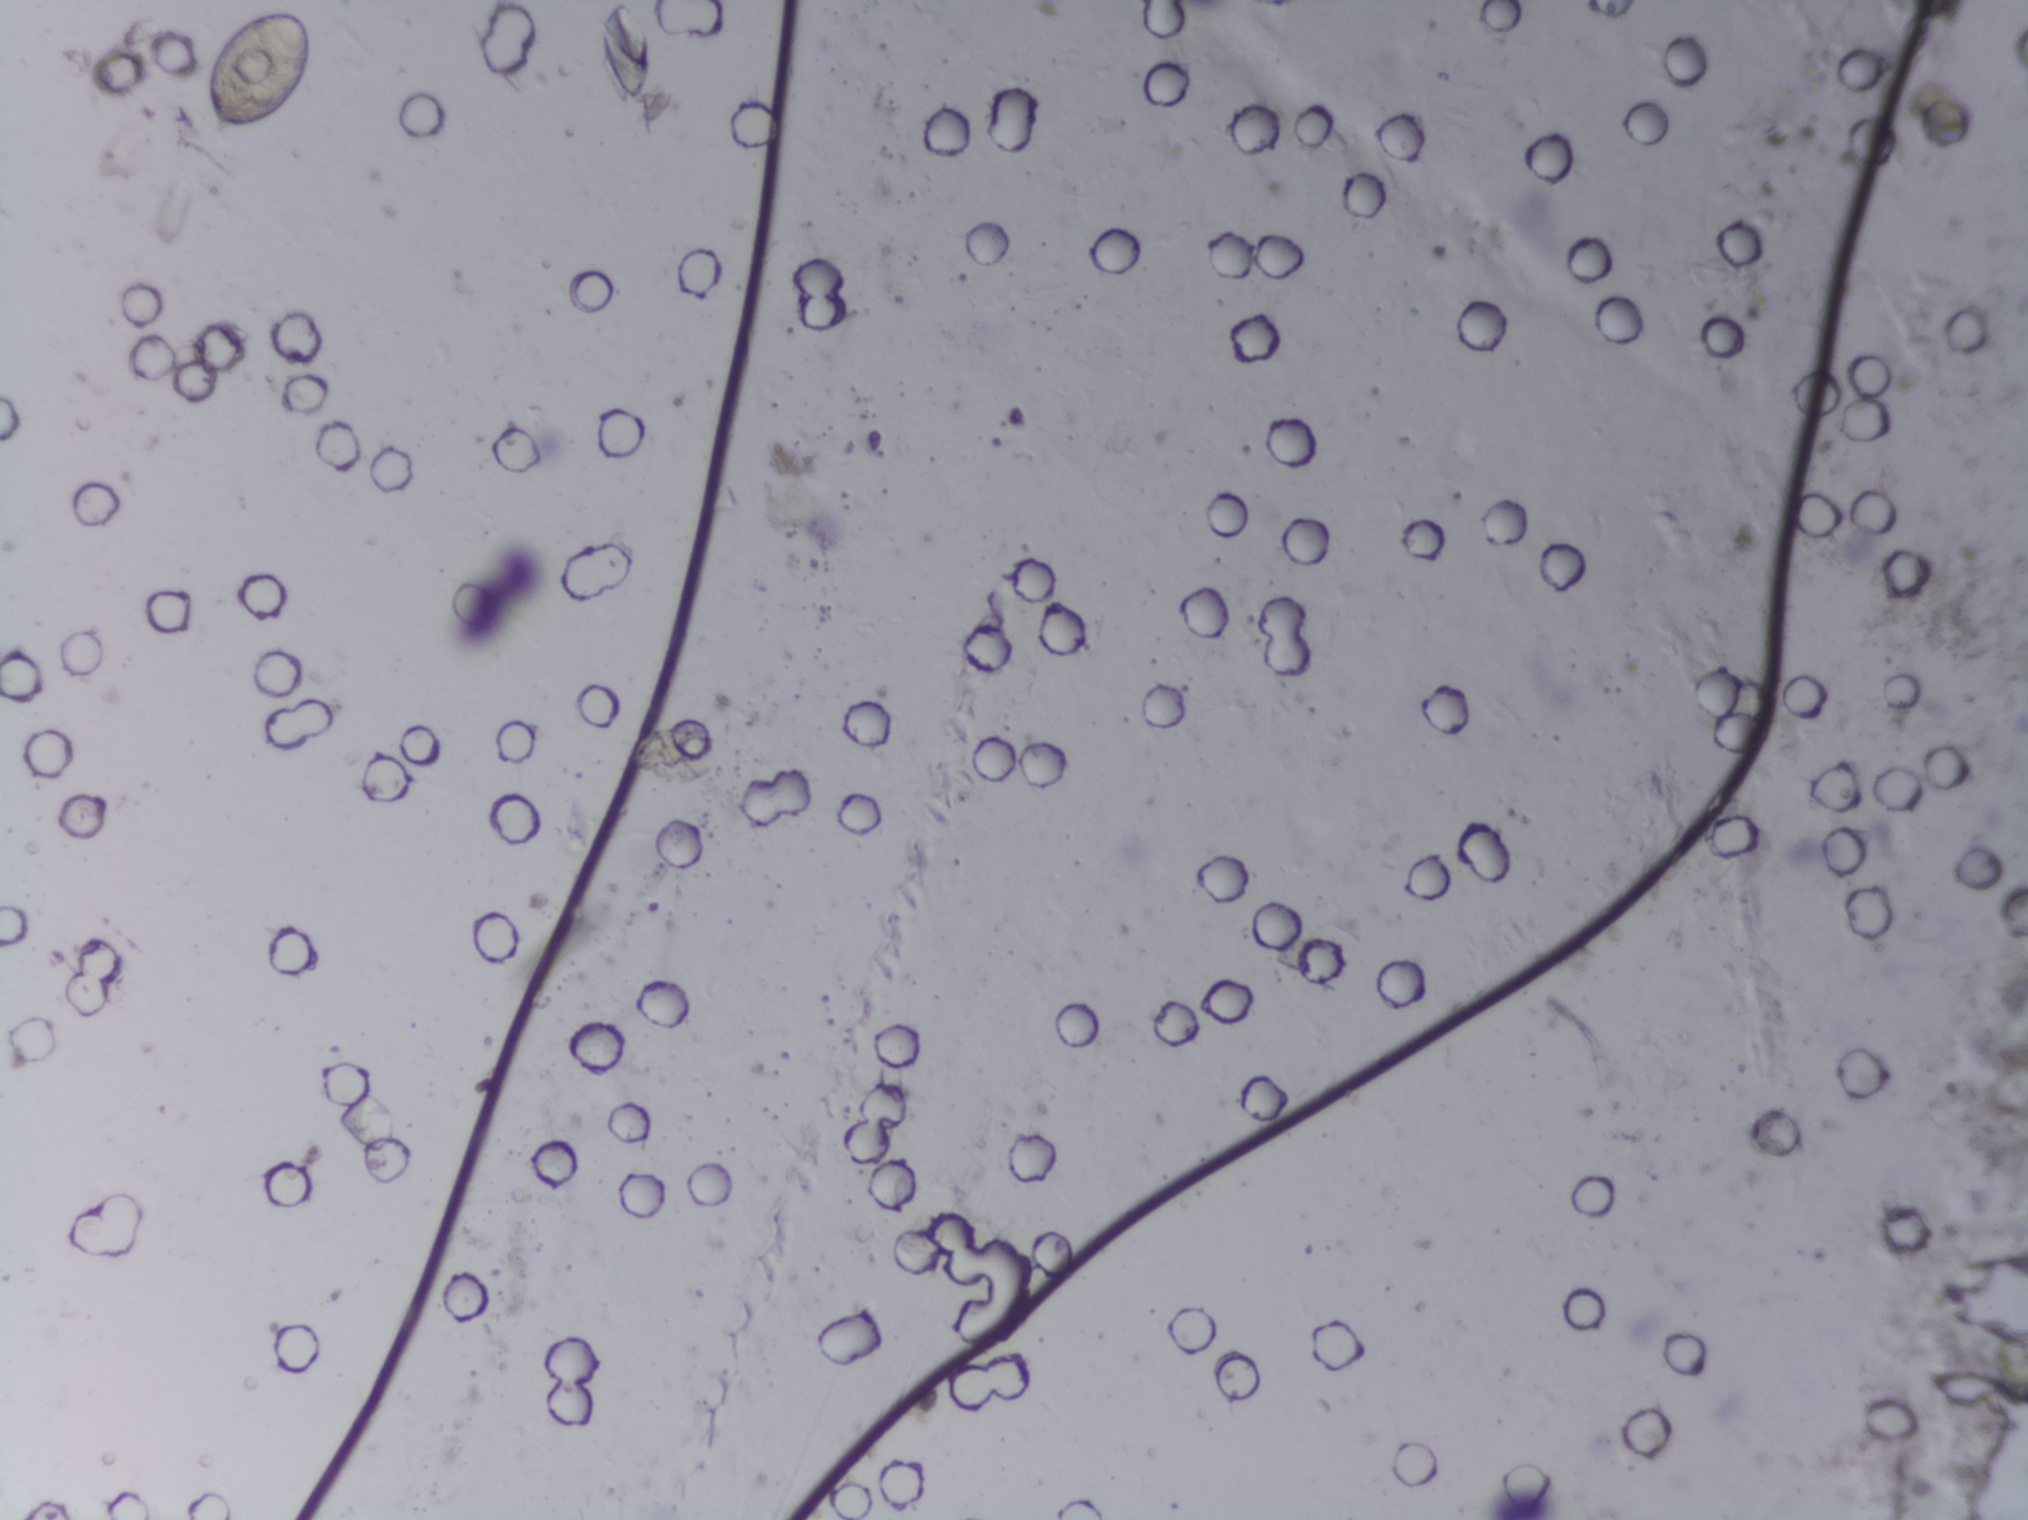
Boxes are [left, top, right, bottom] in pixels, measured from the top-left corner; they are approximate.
One area of this image is outlined as Schistosoma eggs: [206, 12, 312, 136]. Eggs that touch can end up inside the same outlined area.
Urine filter membrane photographed through a 4× microscope objective.